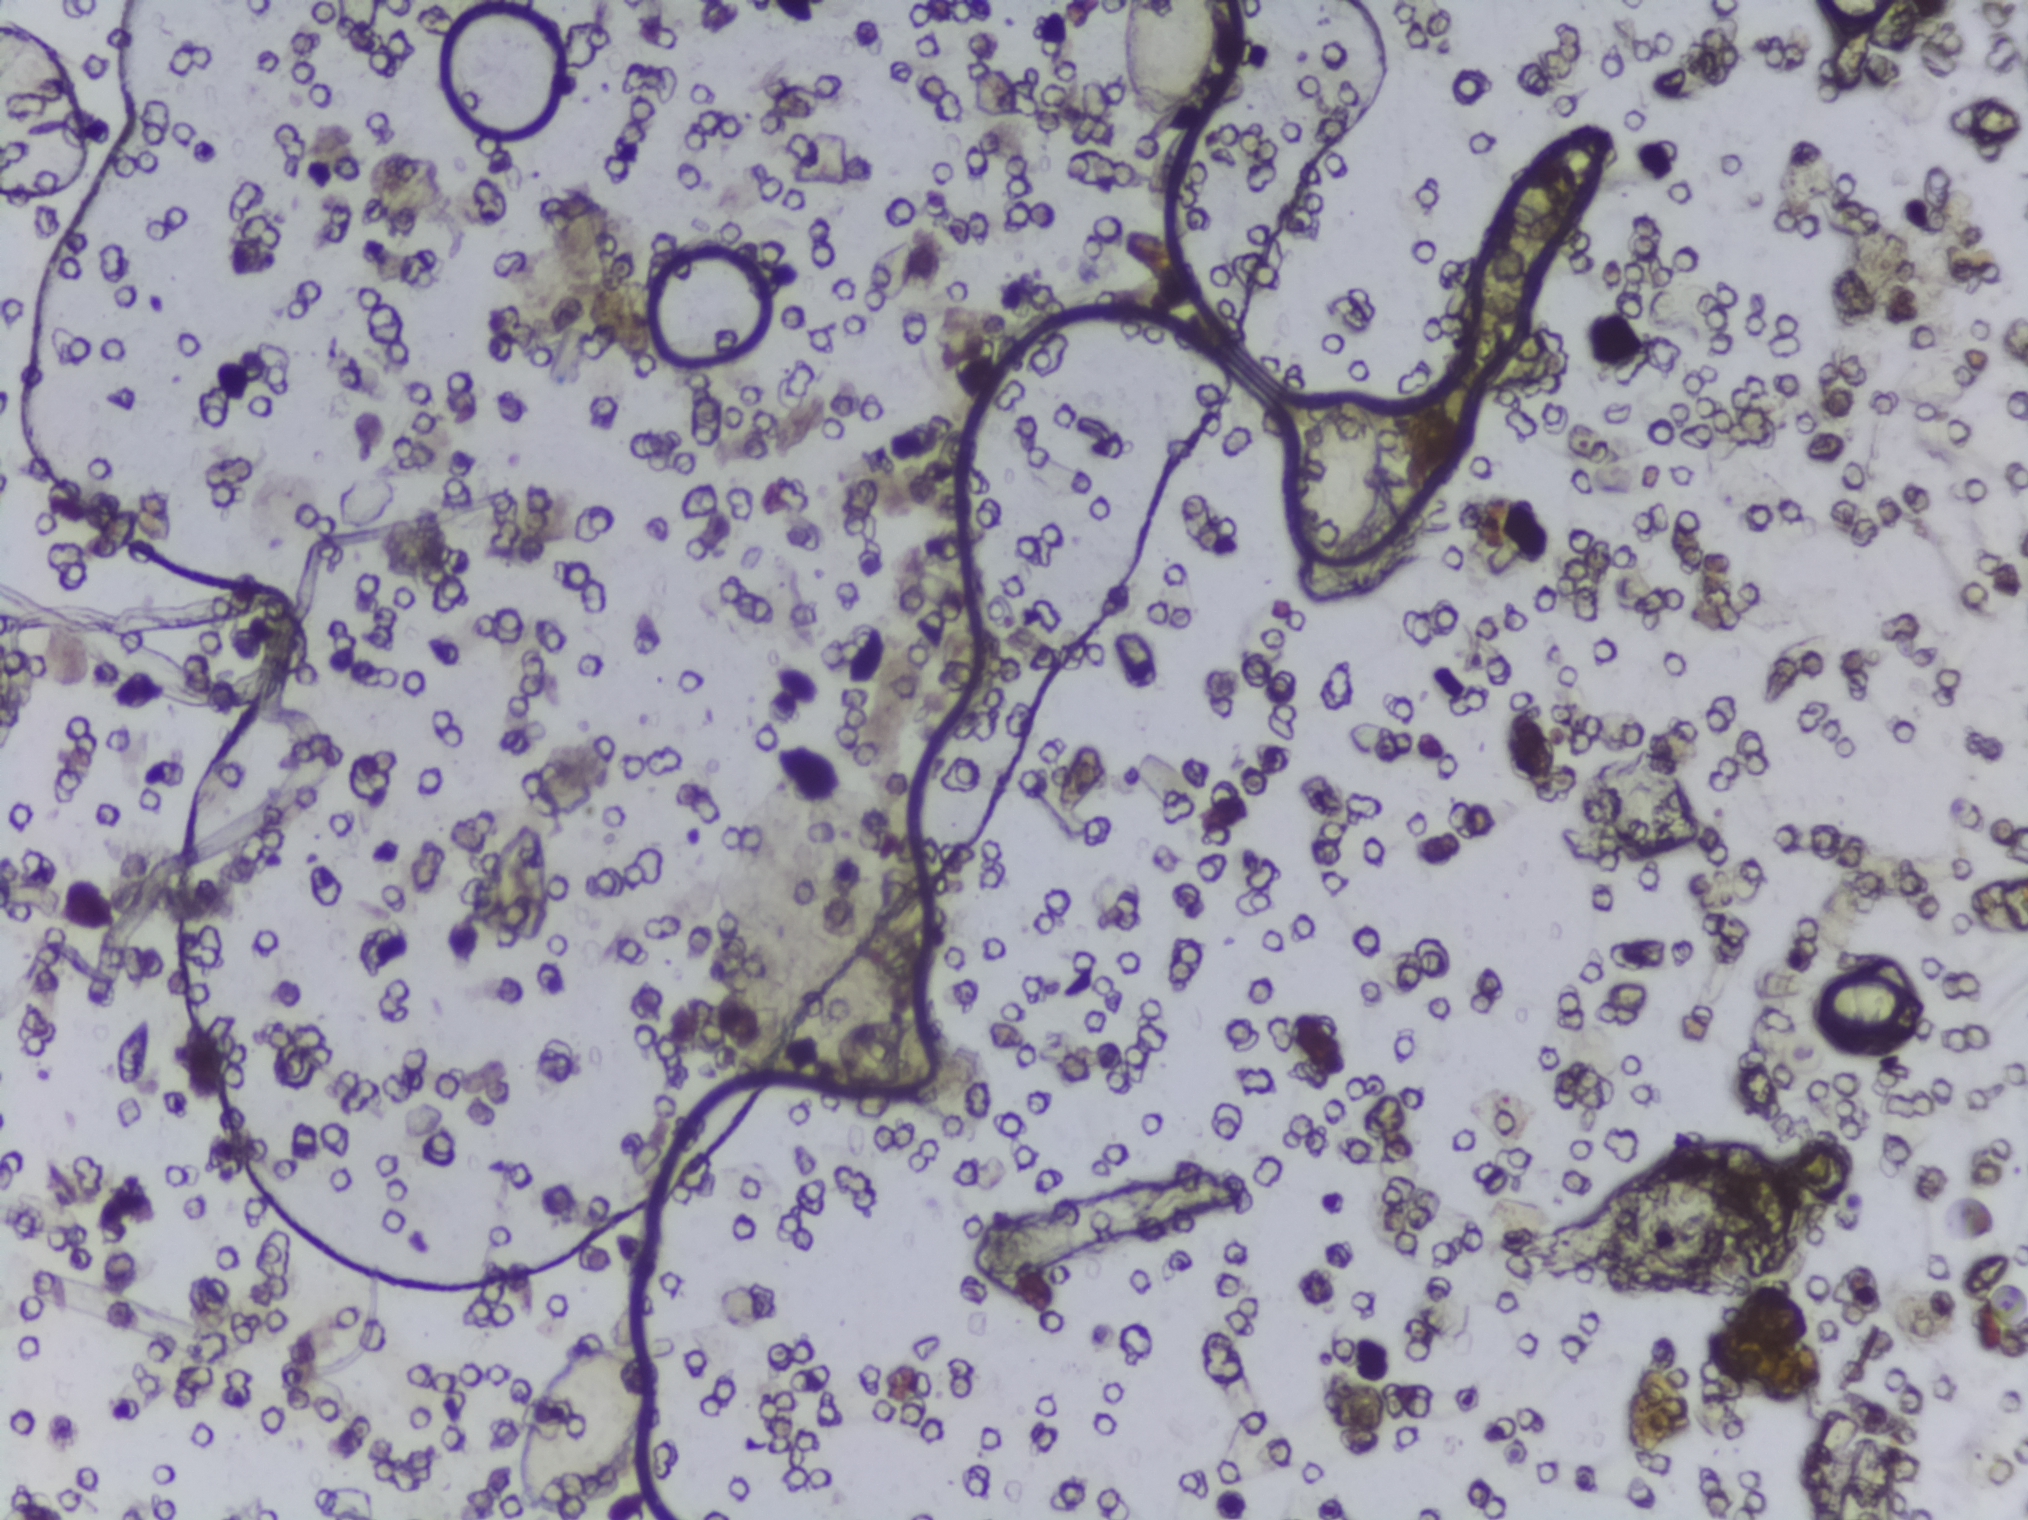
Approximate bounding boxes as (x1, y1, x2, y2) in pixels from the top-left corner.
Schistosoma eggs are outlined in three areas of this image, listed from left to right: (514, 1329, 660, 1519) (reaching the bottom edge of the frame); (1122, 0, 1218, 131) (reaching the top edge of the frame); (1292, 391, 1383, 565). The marked pixels themselves, not the boxes around them, cover about 1.3% of the image. A single outlined area may contain several eggs.
Microscope photograph (4× objective) of a membrane that a urine sample was filtered through.